Microscope photograph (4× objective) of a membrane that a urine sample was filtered through. The field of view is about 1.5 mm × 1.1 mm.
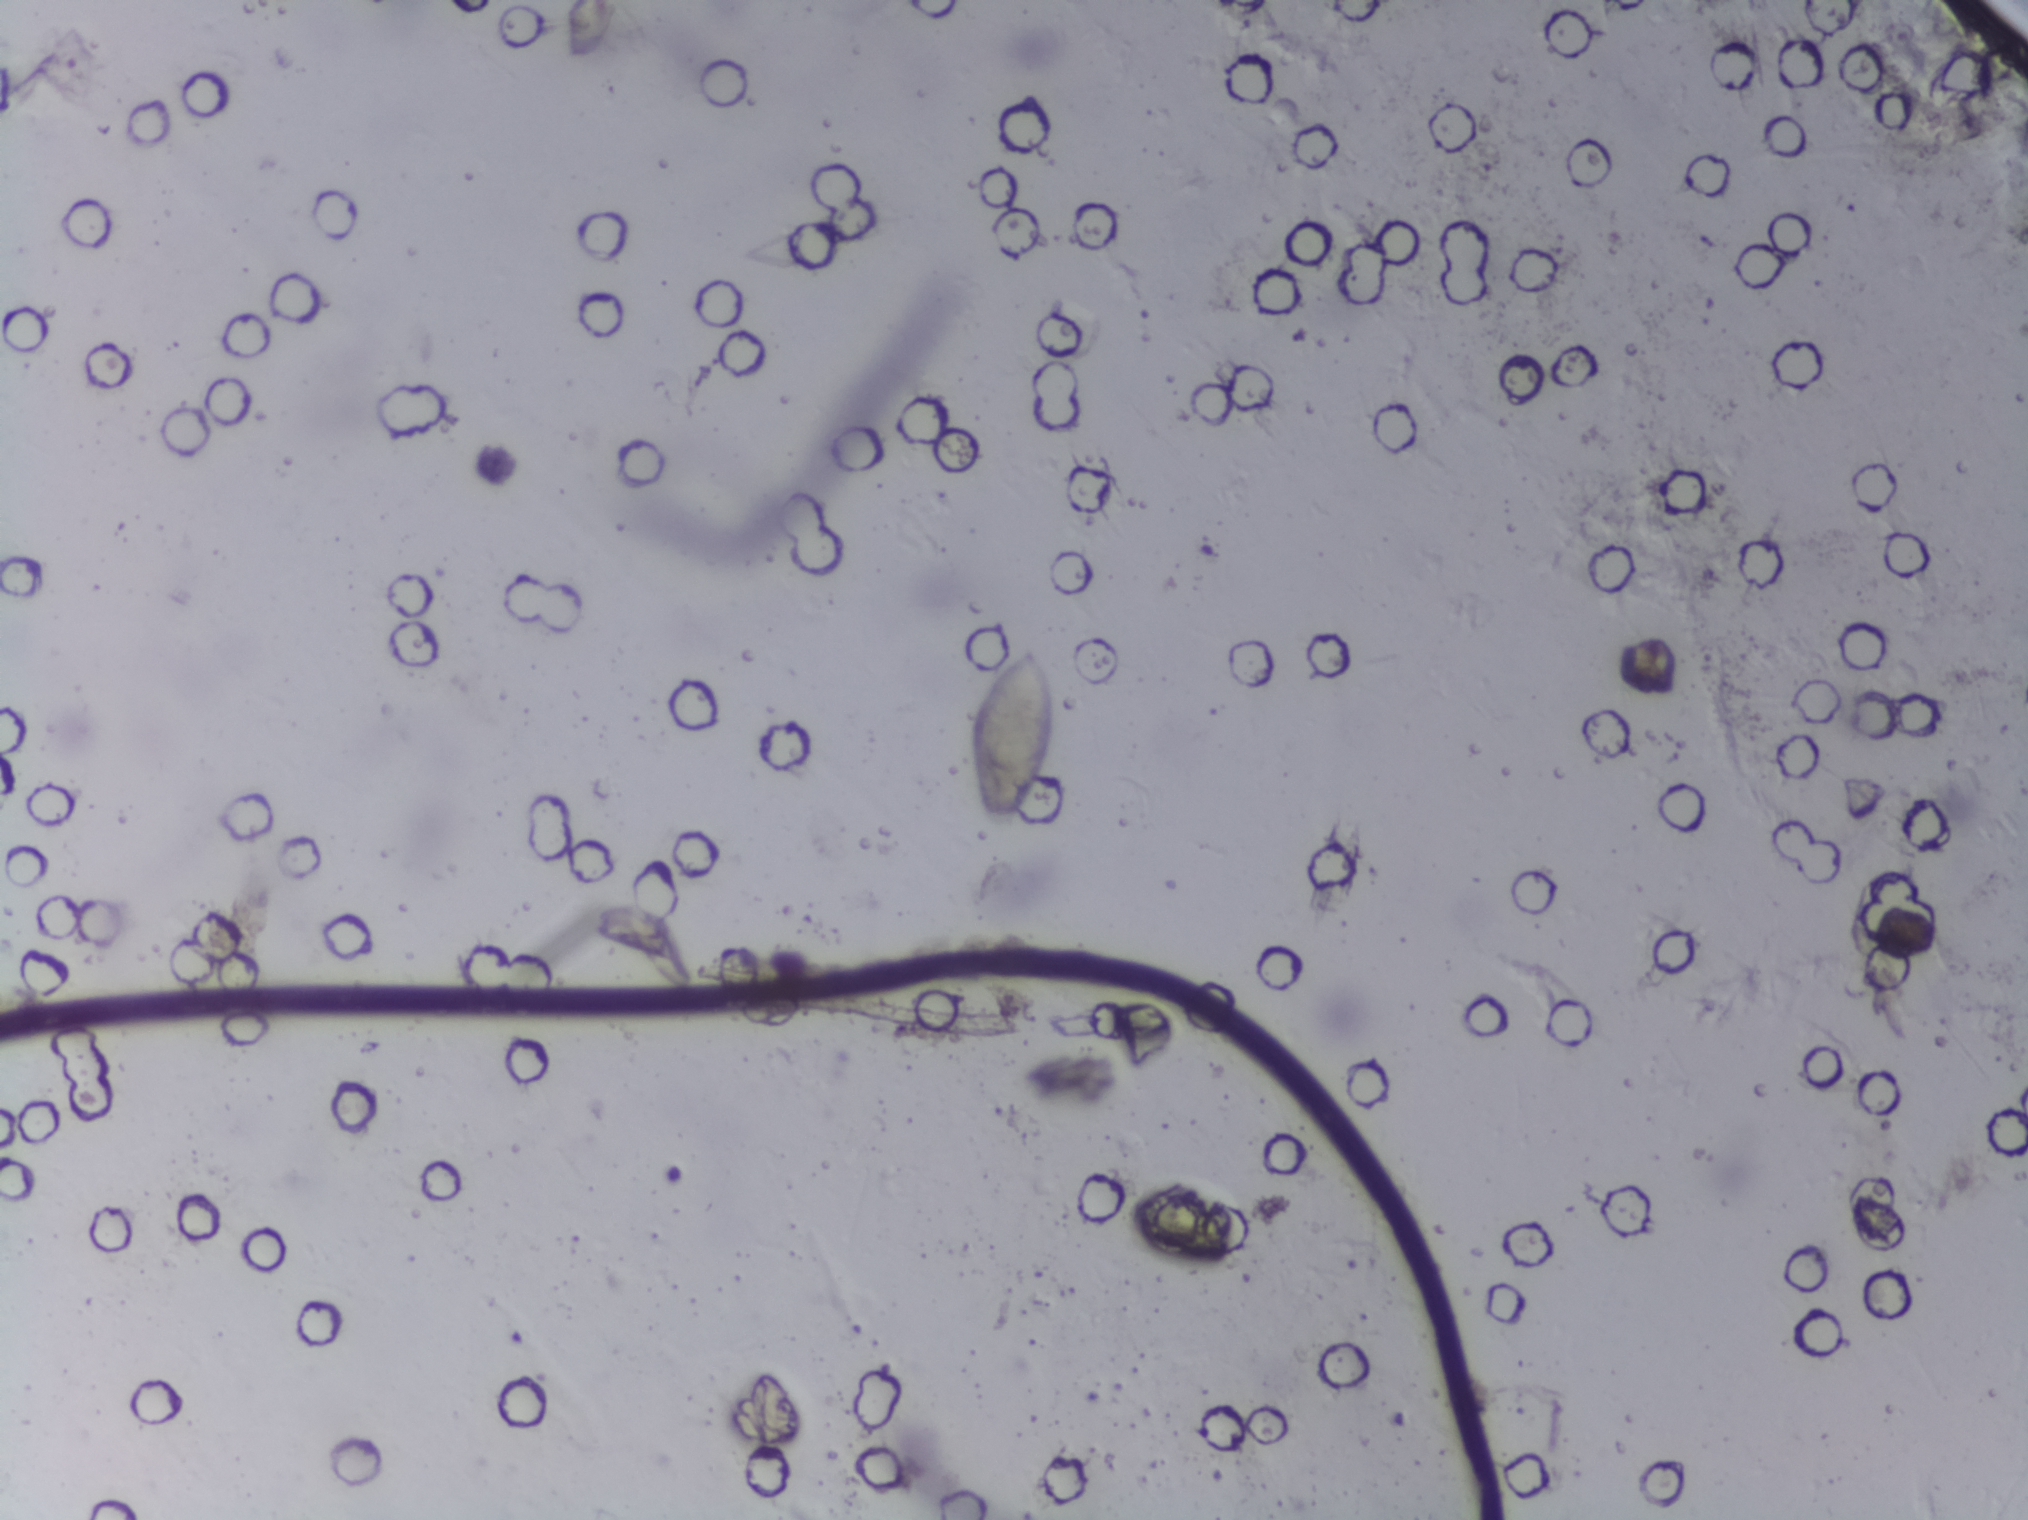
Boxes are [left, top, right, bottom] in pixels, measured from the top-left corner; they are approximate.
Outlined Schistosoma egg areas:
1. [963, 641, 1063, 832]
Eggs that touch can end up inside the same outlined area.